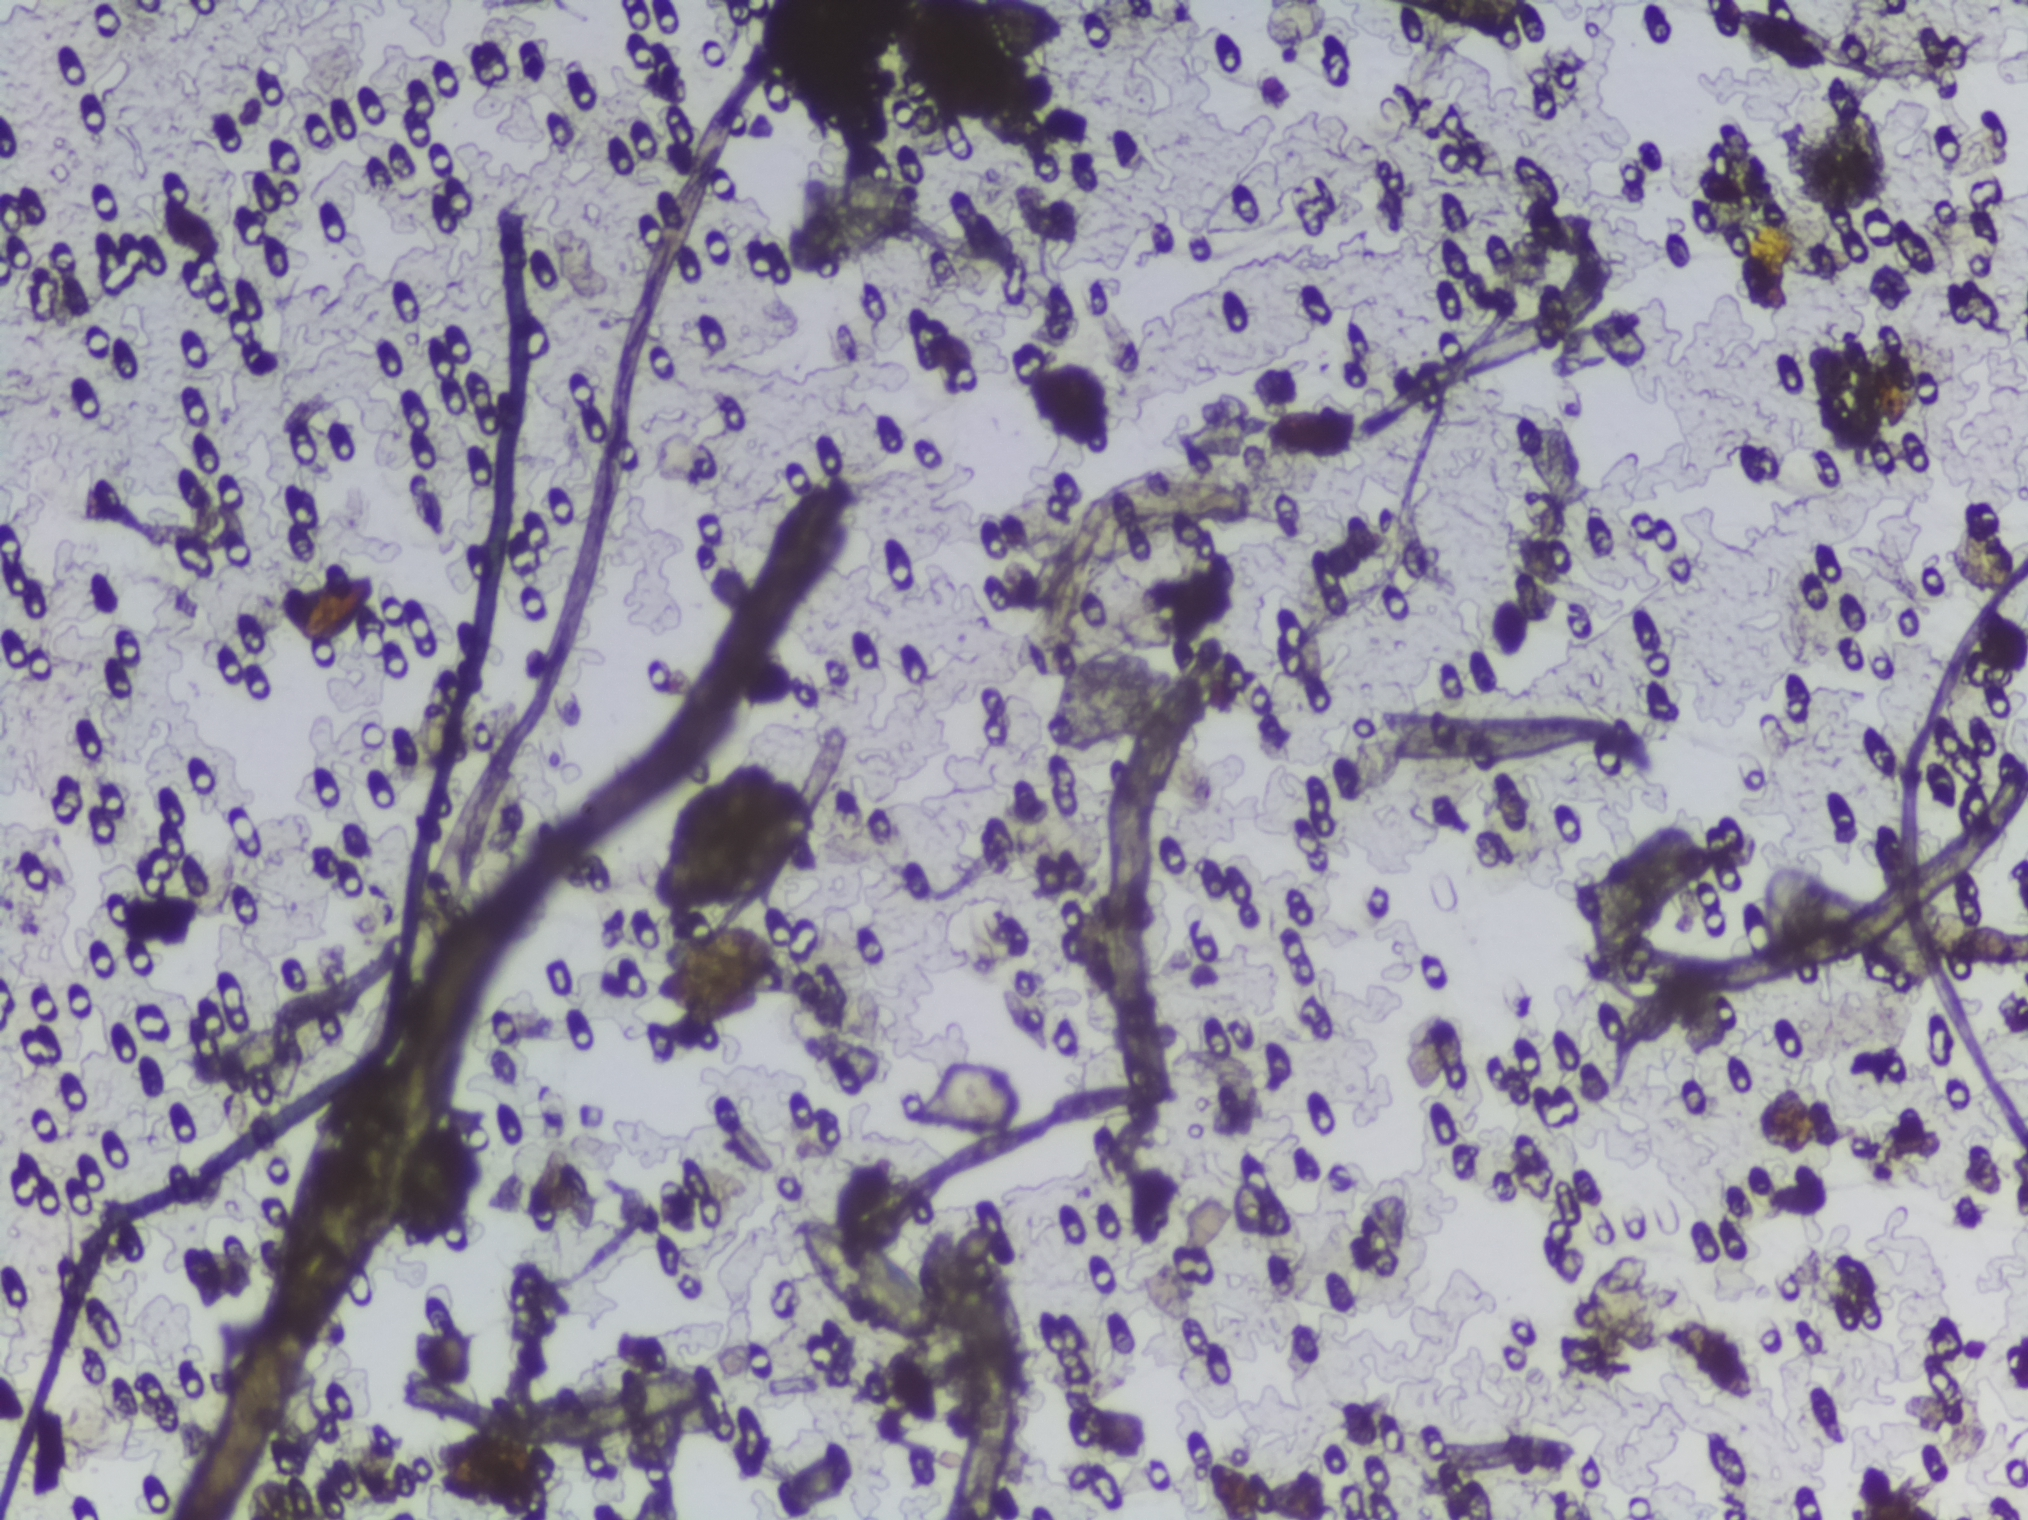
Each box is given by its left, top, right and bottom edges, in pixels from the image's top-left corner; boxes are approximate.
Schistosoma eggs are outlined in one area of this image: (left=796, top=1207, right=943, bottom=1337). An outlined area can hold more than one egg.
Urine filter membrane photographed through a 4× microscope objective. Field of view: about 1.5 mm wide and 1.1 mm high.